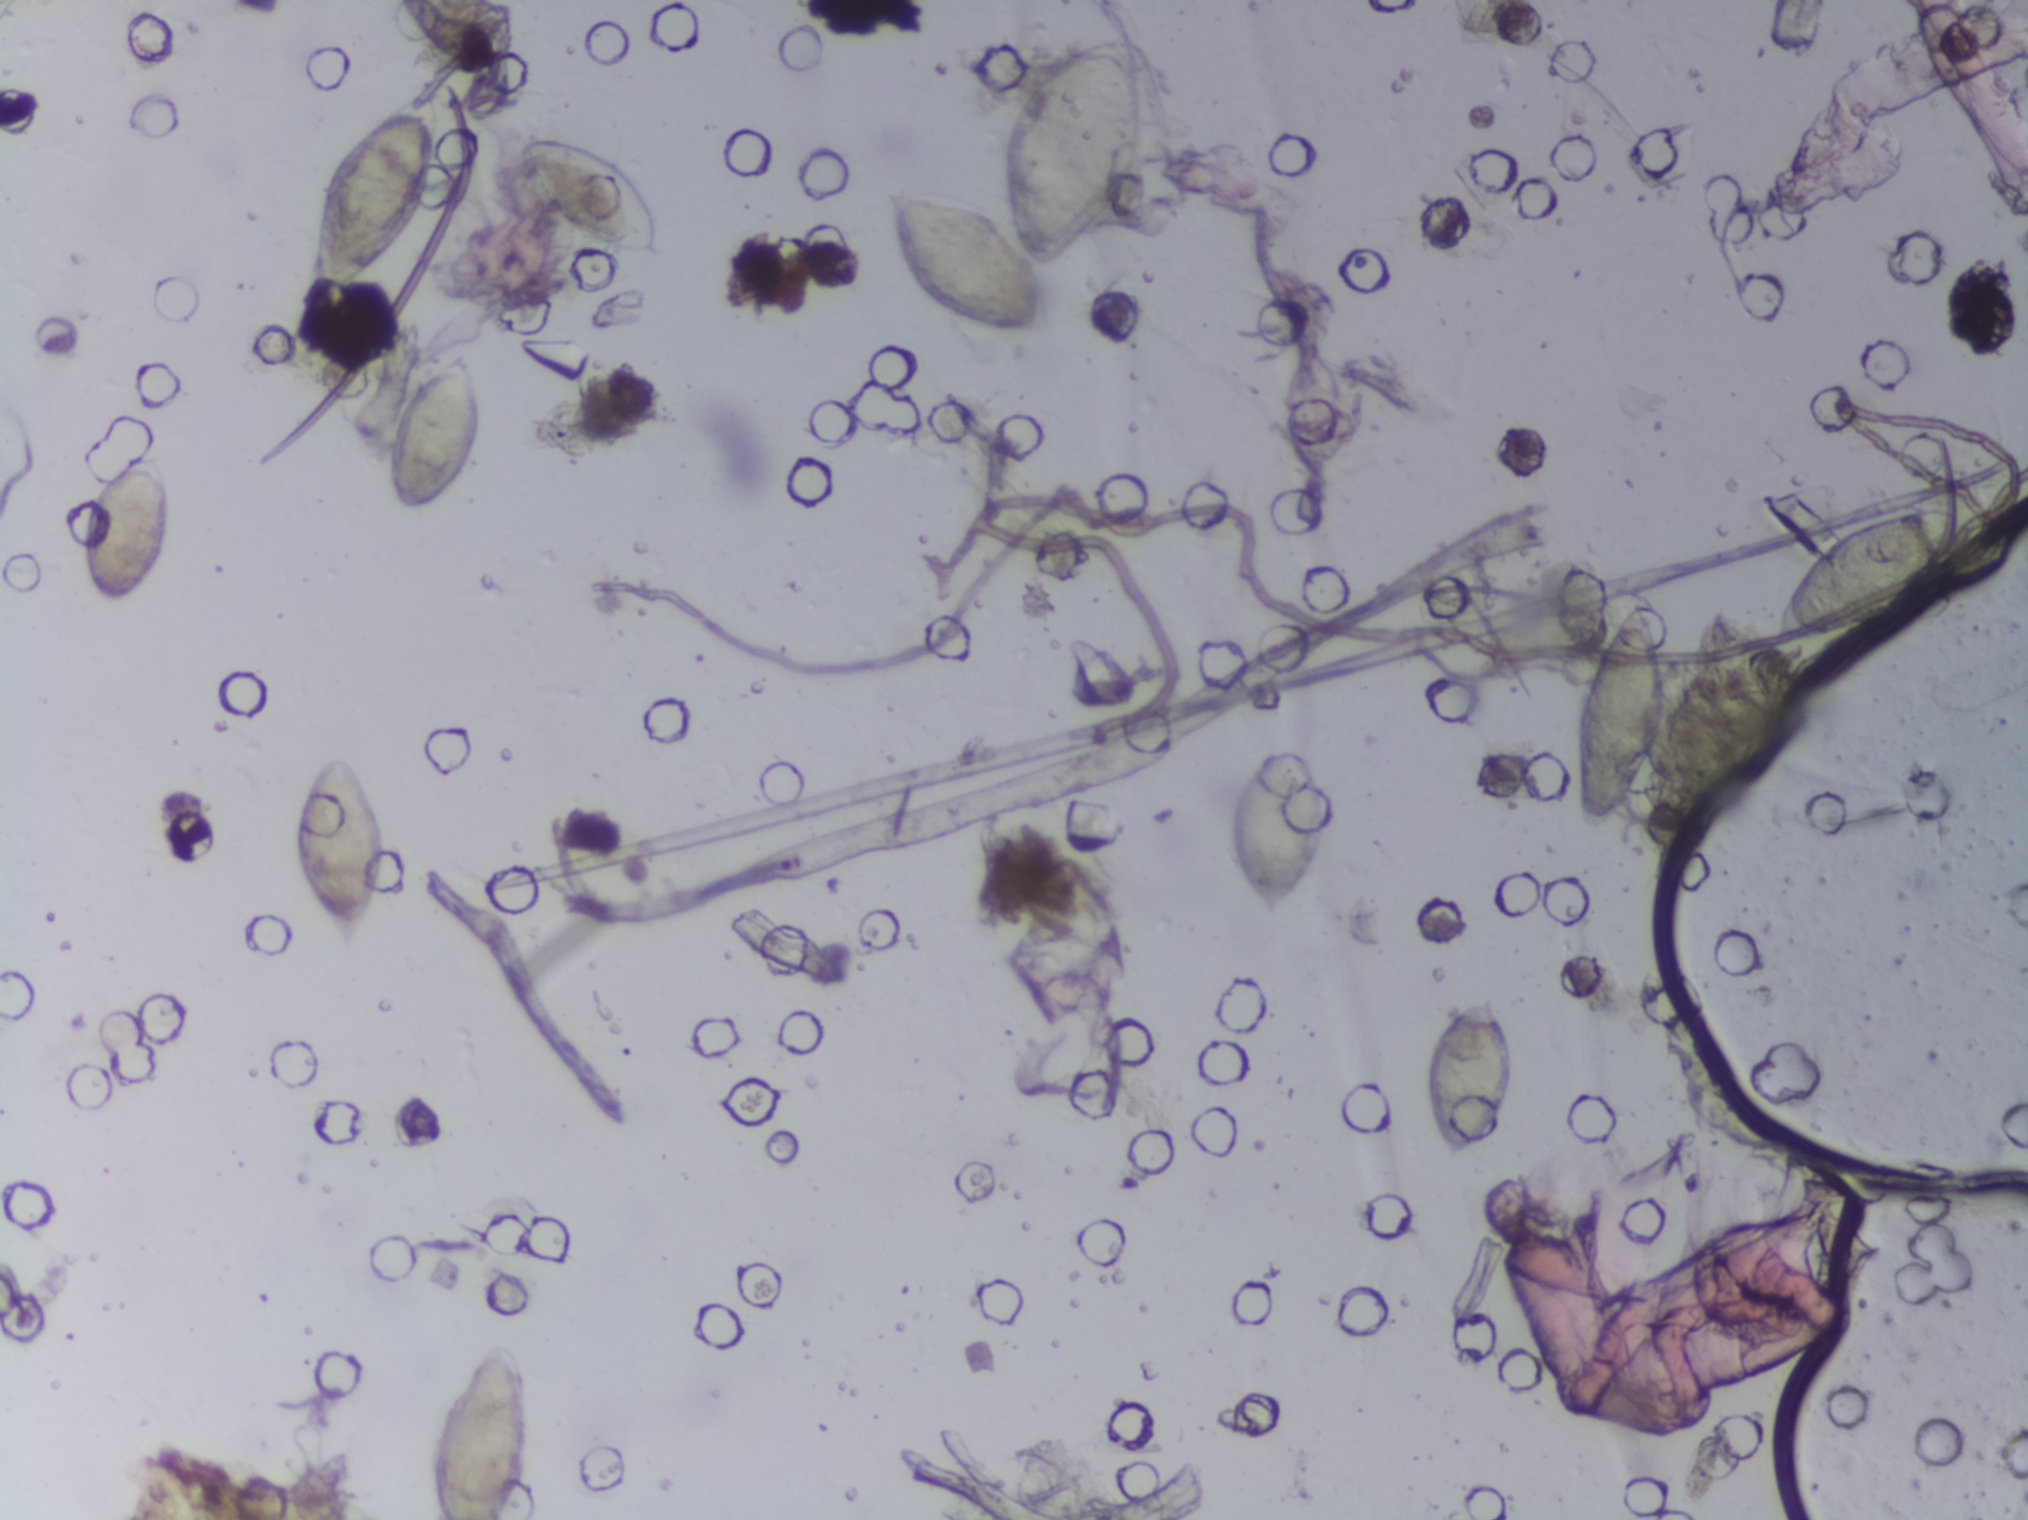
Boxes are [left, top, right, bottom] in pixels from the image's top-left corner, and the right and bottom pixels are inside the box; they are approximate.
{"schistosoma_egg_areas_xyxy_px": [[75, 452, 171, 605], [293, 751, 388, 962], [308, 93, 441, 305], [385, 349, 483, 514], [425, 1340, 531, 1519], [520, 136, 665, 259], [887, 33, 1149, 334], [1227, 738, 1332, 923], [1421, 993, 1514, 1164], [1568, 599, 1666, 830], [1765, 502, 1963, 645]]} Area 5 reaches the bottom edge of the frame.
Eggs that touch can end up inside the same outlined area.
Photograph from an automated digital microscope: urine filter membrane, 4× objective. Field of view: about 1.5 mm wide and 1.1 mm high.